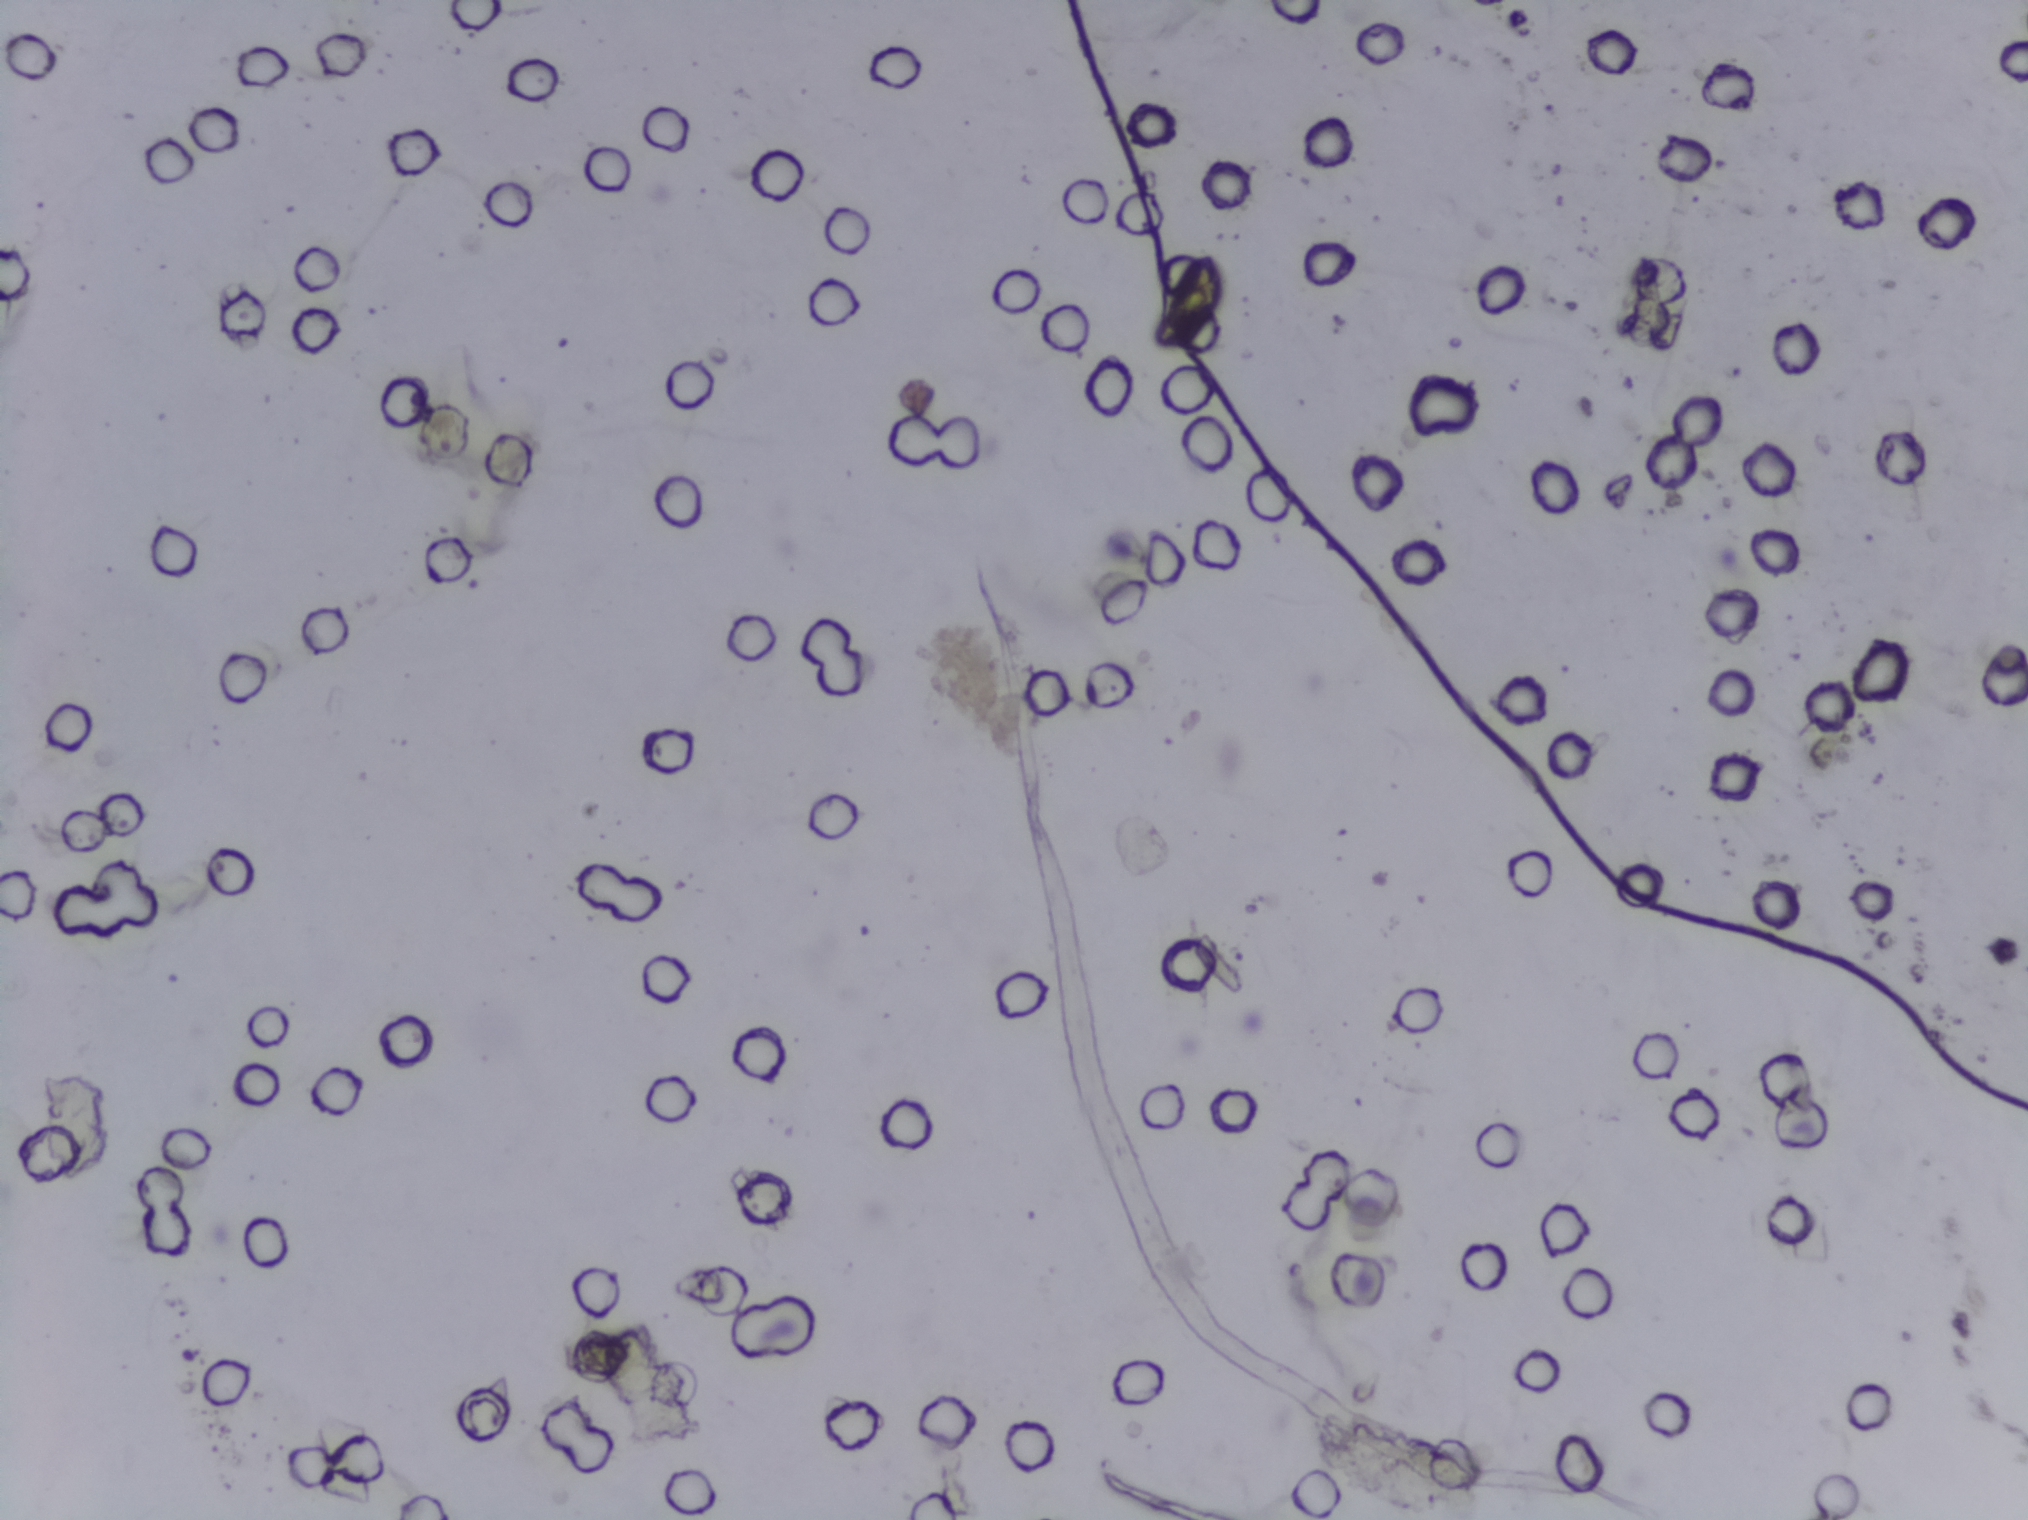
Photomicrograph of a urine filtration membrane, 4× objective.
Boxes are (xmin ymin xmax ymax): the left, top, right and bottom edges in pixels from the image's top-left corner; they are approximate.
Schistosoma eggs: none outlined.